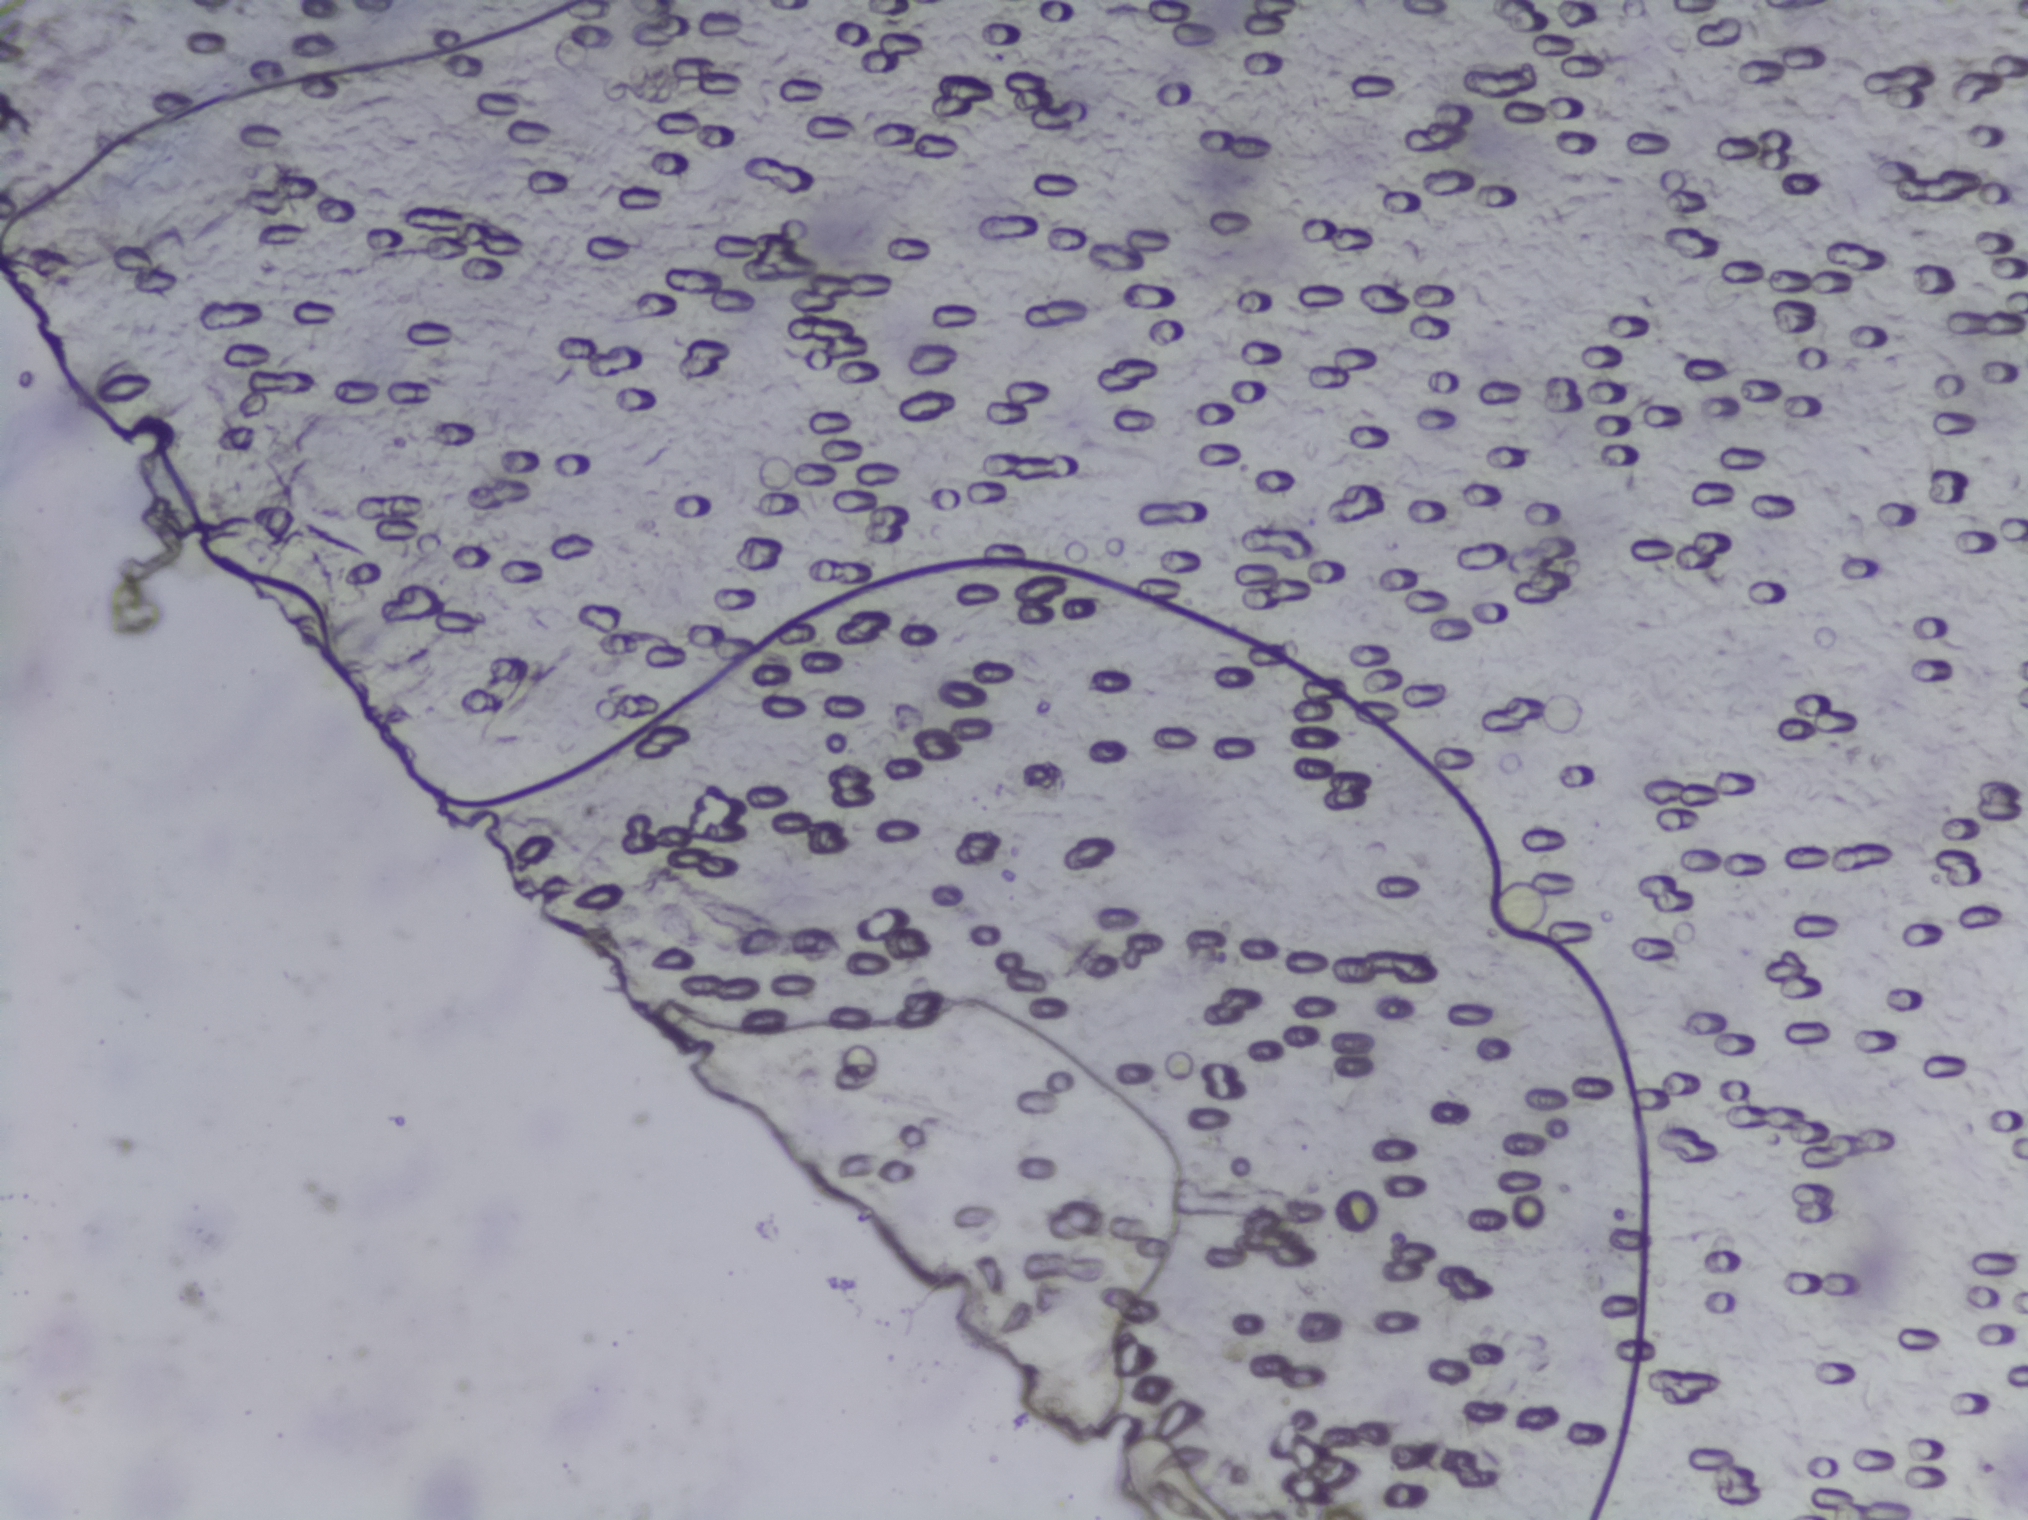
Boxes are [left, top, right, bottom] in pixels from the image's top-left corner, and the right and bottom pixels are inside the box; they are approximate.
The expert annotation outlines no Schistosoma egg in this image.
Microscope photograph (4× objective) of a membrane that a urine sample was filtered through.